One field of view of a urine filter membrane, 4× objective, 2028 × 1520 pixels.
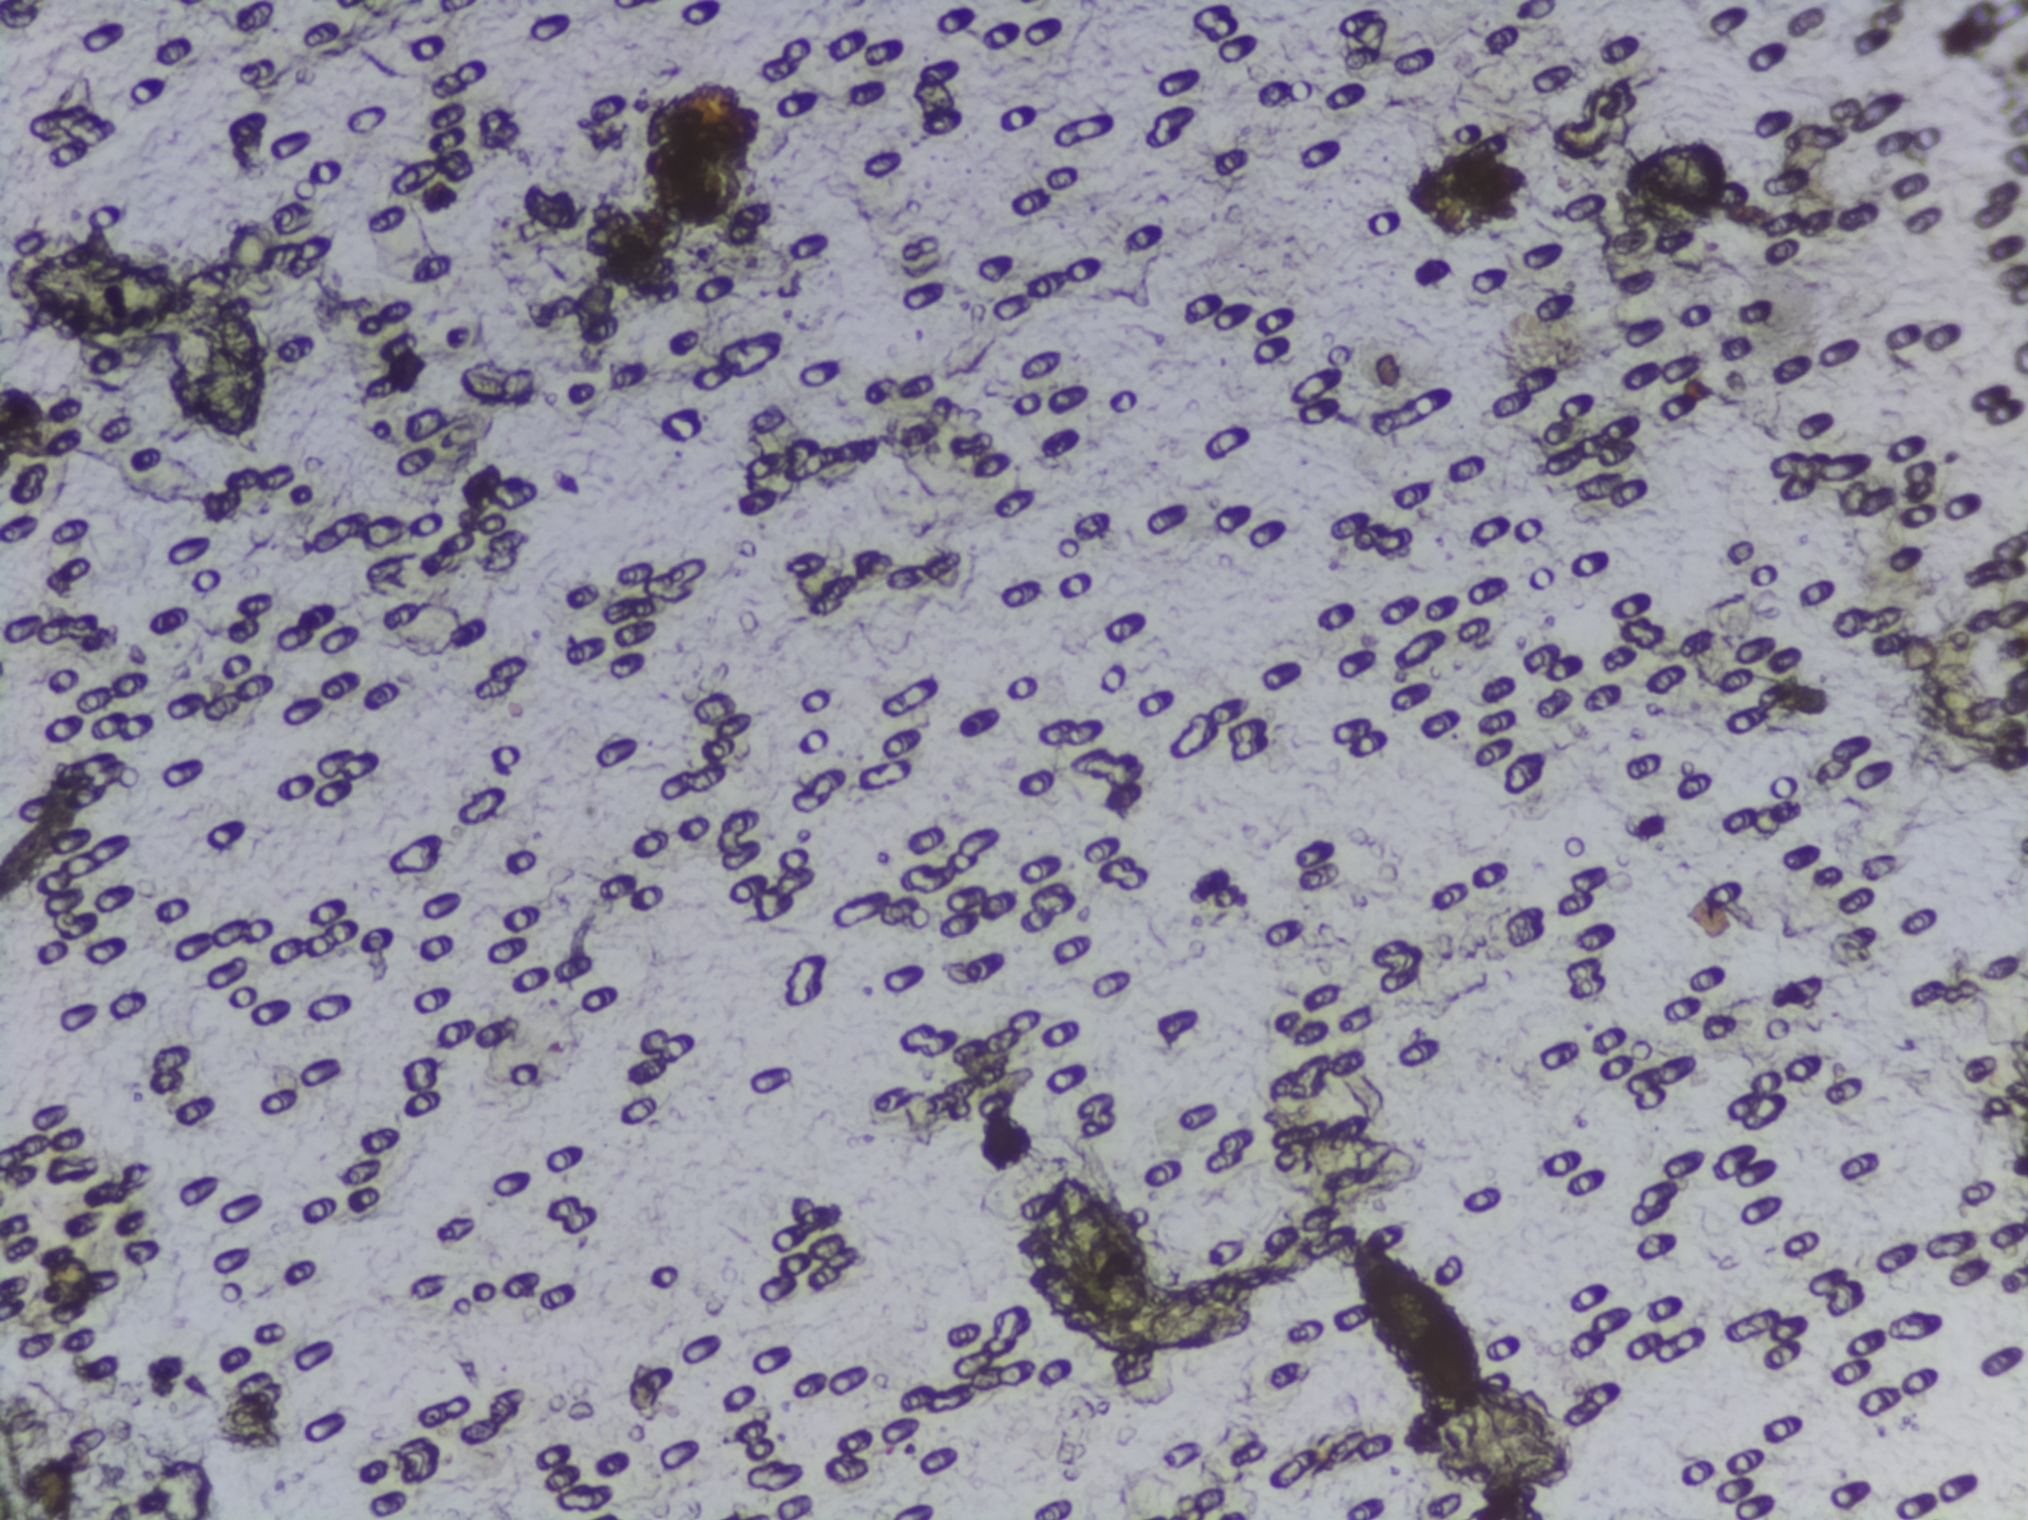
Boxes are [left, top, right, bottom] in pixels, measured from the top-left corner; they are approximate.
Outlined Schistosoma egg areas, left to right:
1. [0, 219, 293, 447] (reaching the left edge of the frame)
2. [1019, 1162, 1277, 1363]
3. [1245, 1056, 1435, 1207]
4. [1340, 1219, 1602, 1495]
Marked pixels, not the boxes around them: about 4.3% of the image. A single outlined area may contain several eggs.